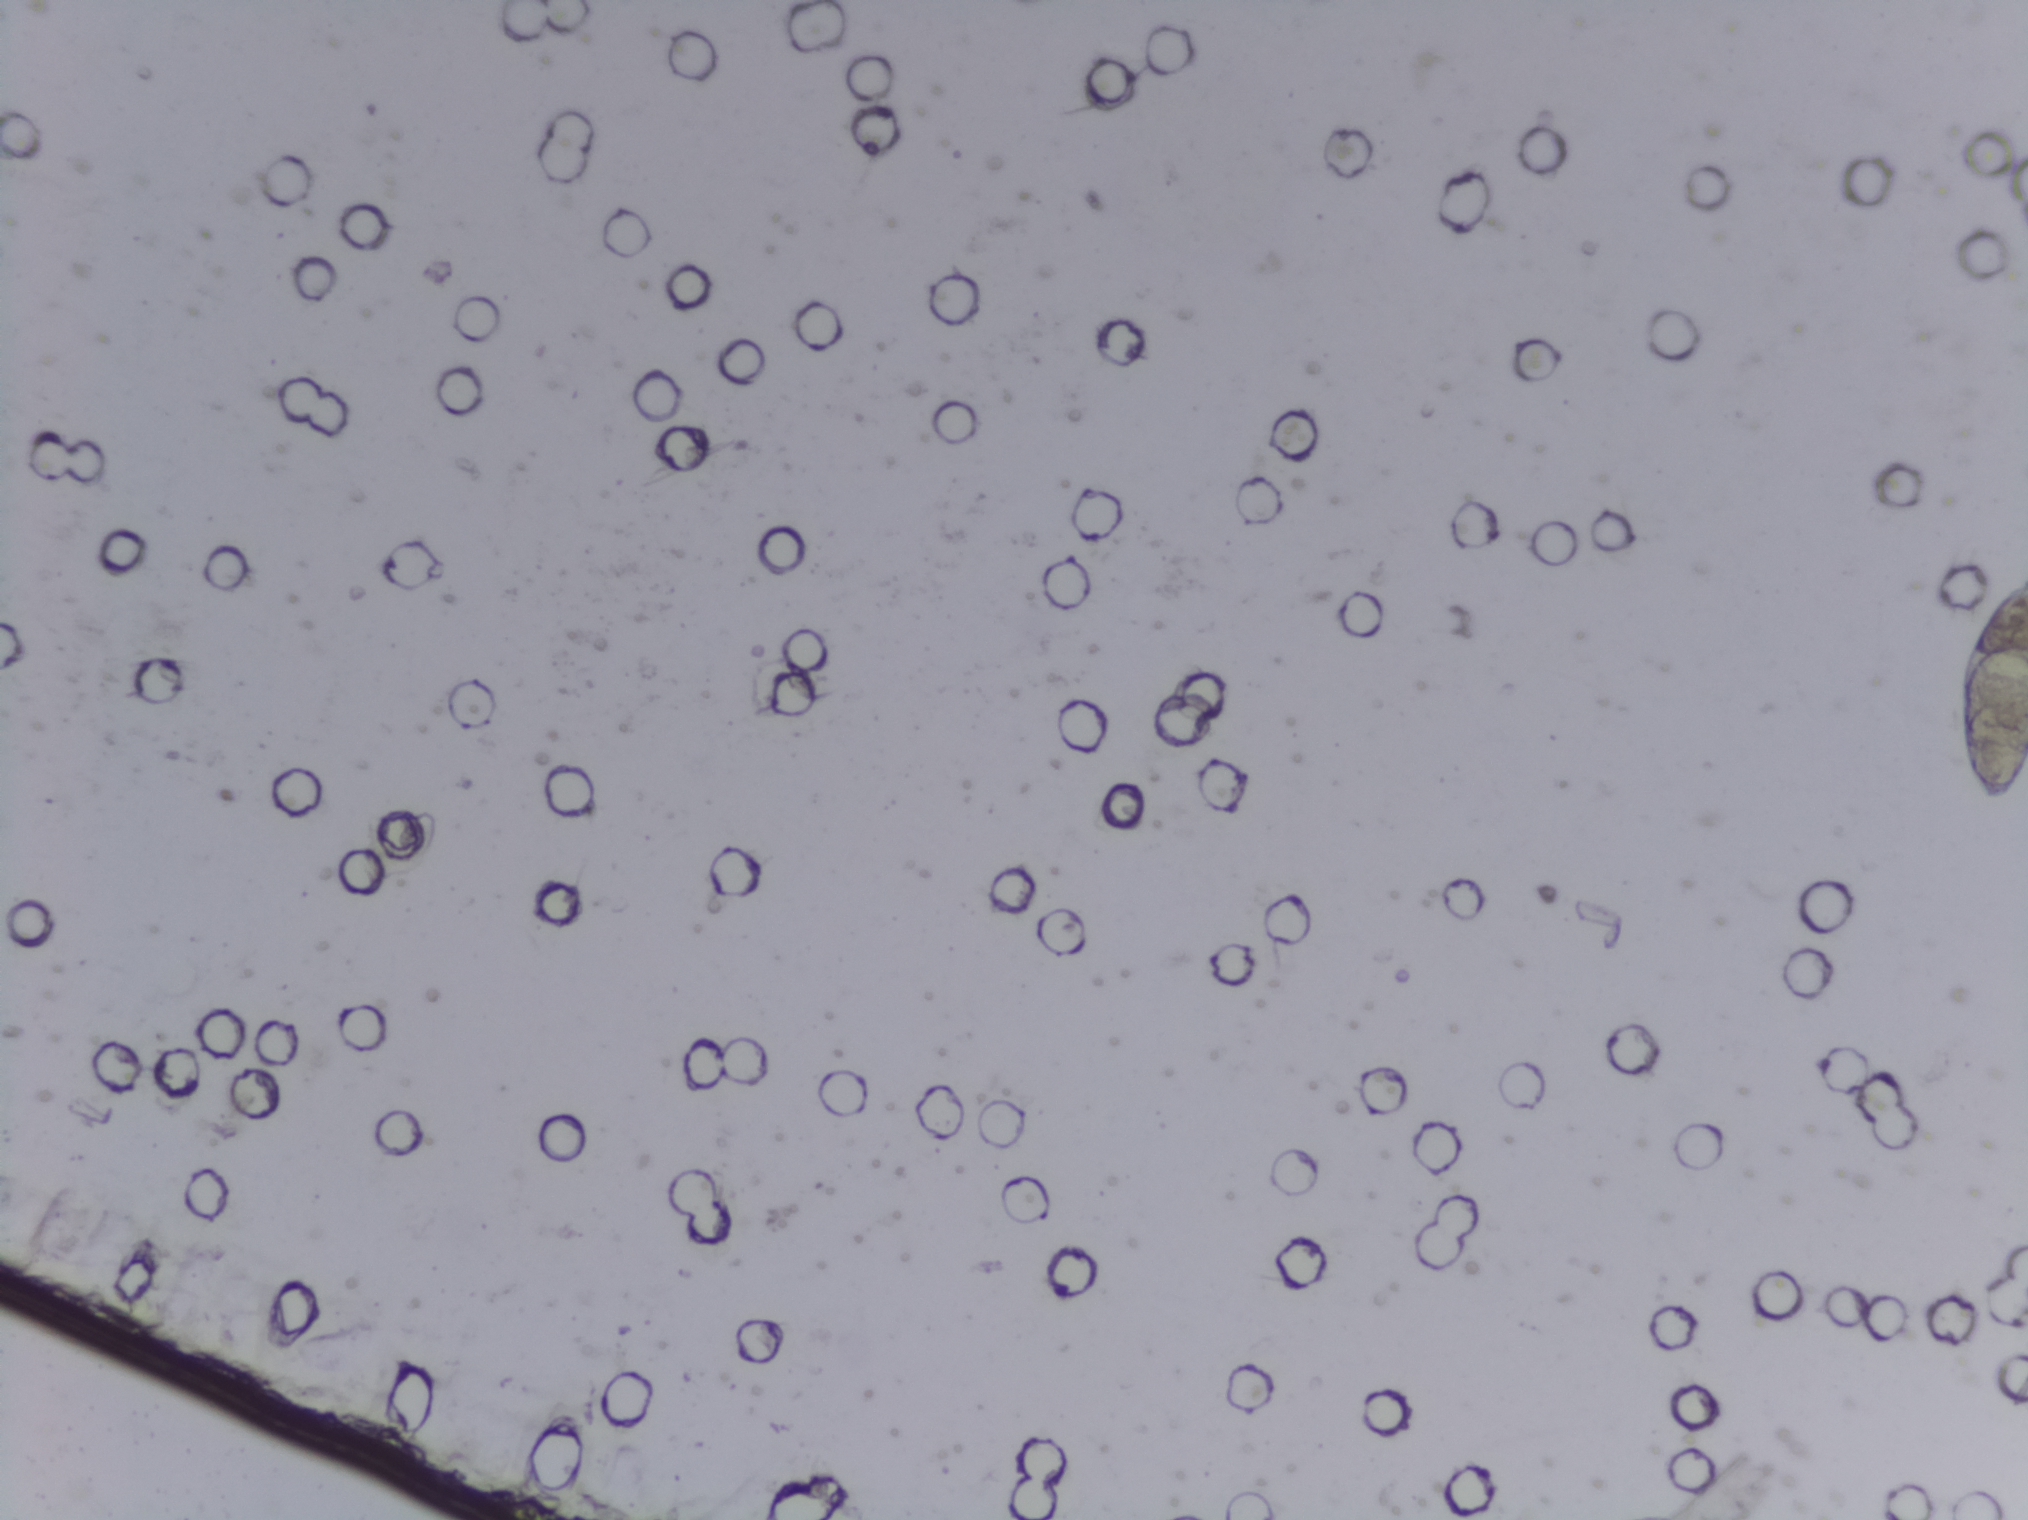
Photograph from an automated digital microscope: urine filter membrane, 4× objective.
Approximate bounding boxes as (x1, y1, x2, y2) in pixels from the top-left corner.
Findings: one area outlined as Schistosoma eggs. Location: (1949, 577, 2027, 805) (reaching the right edge of the frame). Eggs that touch can end up inside the same outlined area.